One field of view of a urine filter membrane, 4× objective, 2028 × 1520 pixels.
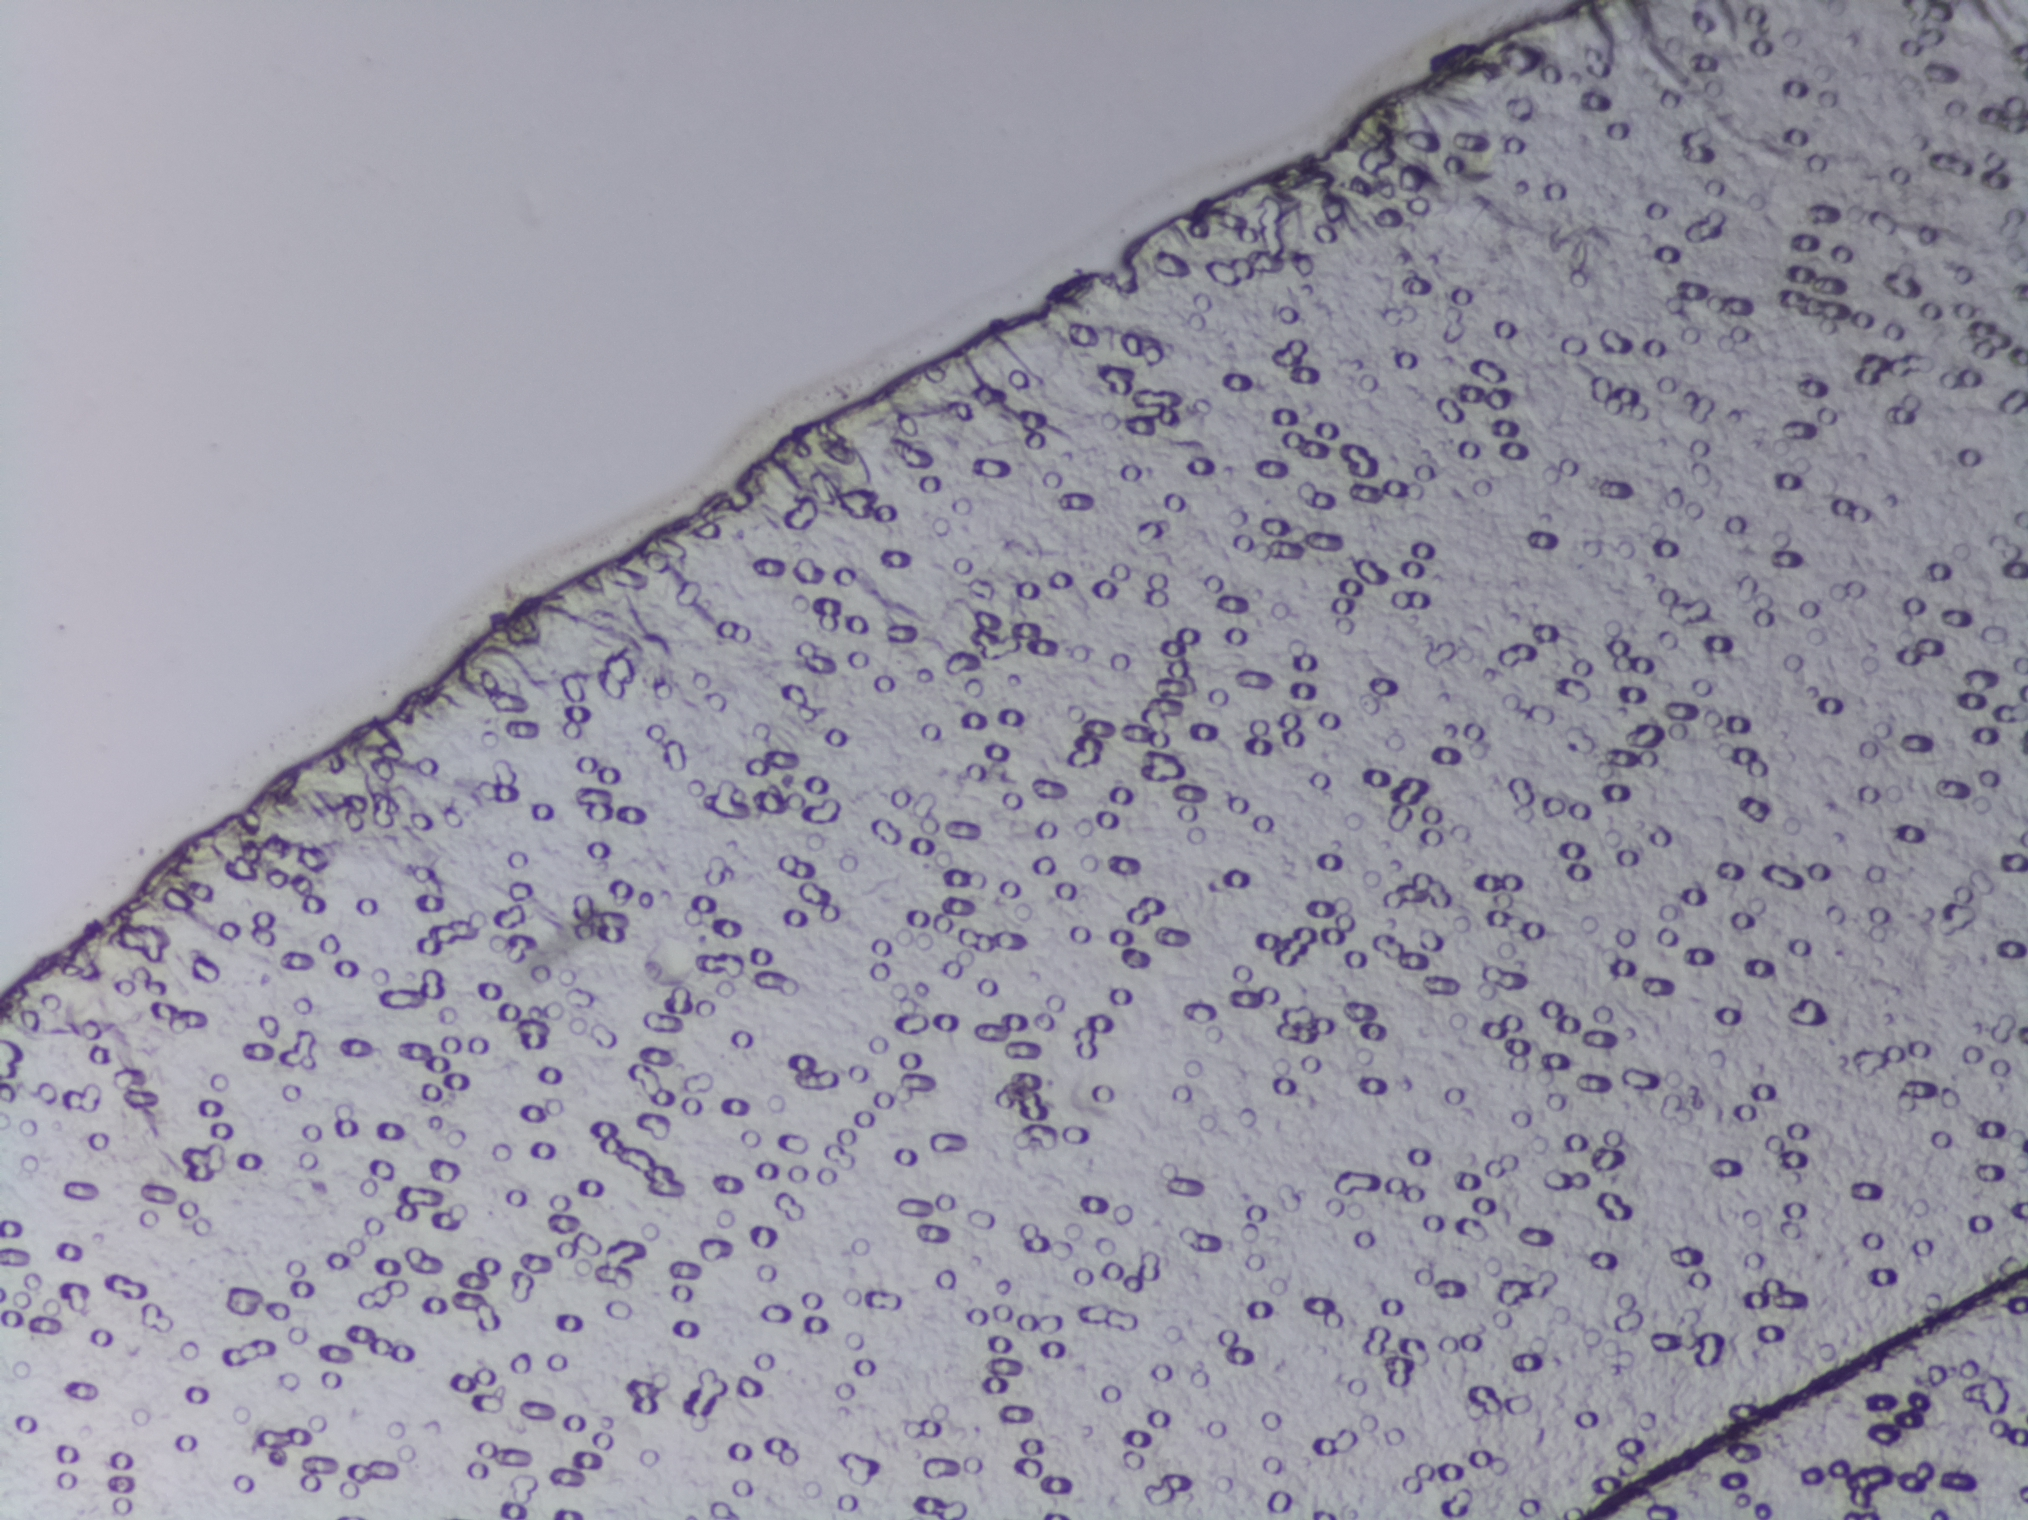
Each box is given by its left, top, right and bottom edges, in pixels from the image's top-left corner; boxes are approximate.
The expert annotation marks no Schistosoma egg in this field of view.